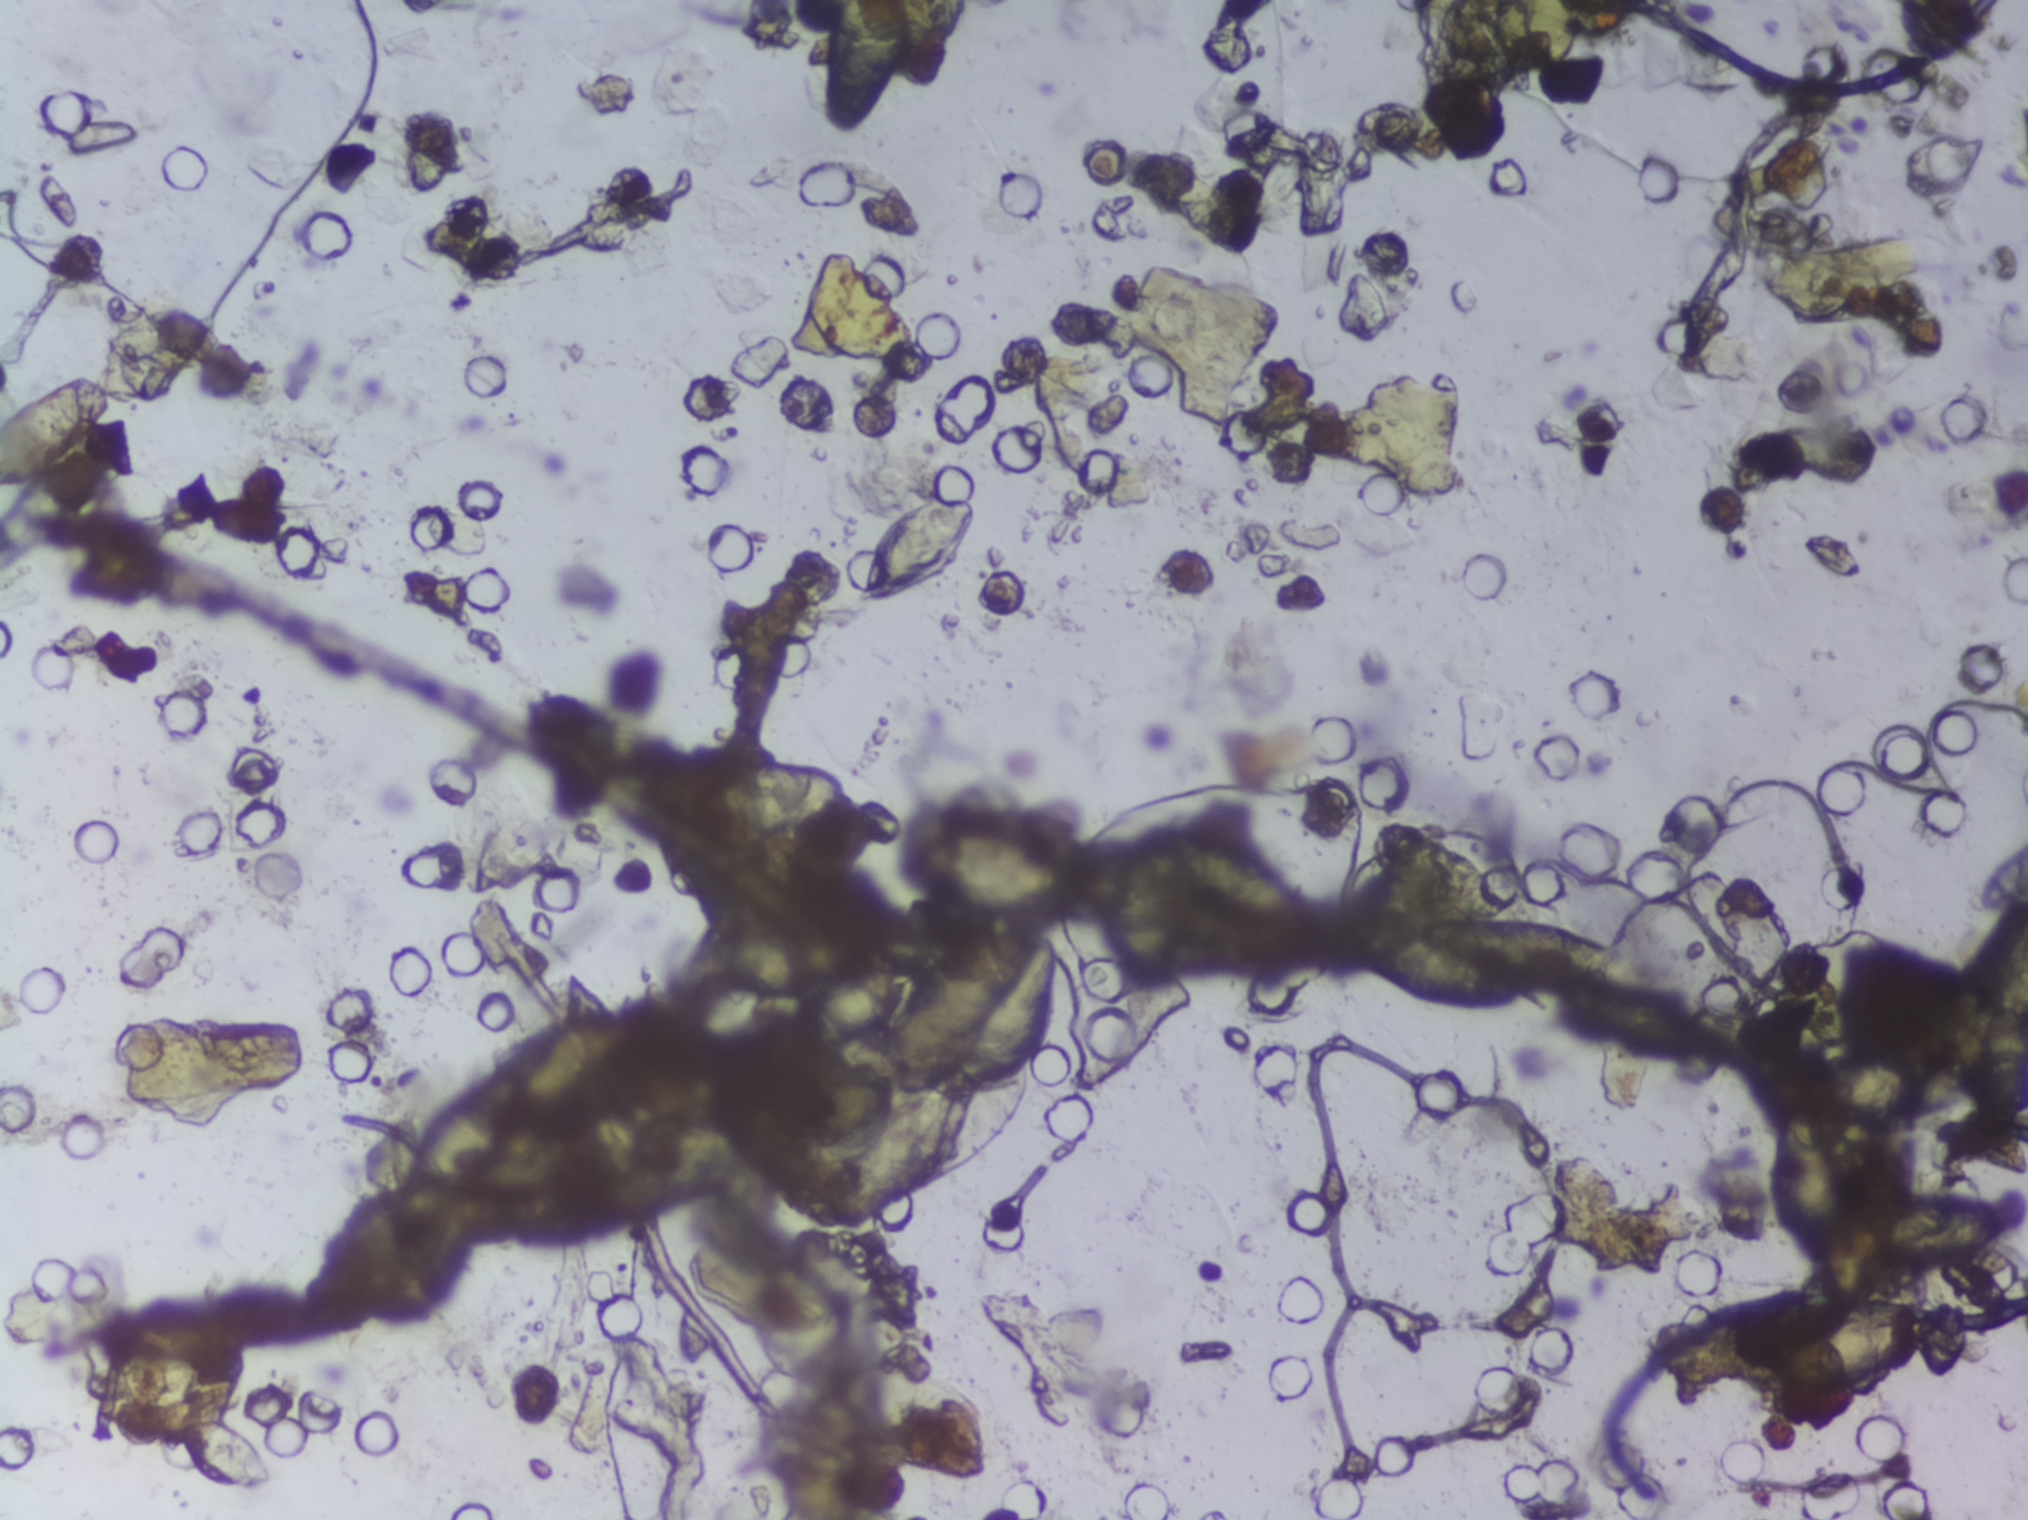
Photograph from an automated digital microscope: urine filter membrane, 4× objective. The image covers about 1.5 × 1.1 mm of the membrane.
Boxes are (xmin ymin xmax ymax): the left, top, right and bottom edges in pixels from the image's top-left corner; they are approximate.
Schistosoma eggs are outlined in ten areas of this image, listed from left to right: (xmin=0 ymin=376 xmax=111 ymax=493) (reaching the left edge of the frame); (xmin=633 ymin=752 xmax=854 ymax=841); (xmin=816 ymin=0 xmax=917 ymax=133) (reaching the top edge of the frame); (xmin=845 ymin=478 xmax=985 ymax=612); (xmin=890 ymin=828 xmax=1072 ymax=1104); (xmin=1109 ymin=822 xmax=1319 ymax=998); (xmin=1343 ymin=815 xmax=1610 ymax=1015); (xmin=1723 ymin=1290 xmax=1923 ymax=1383); (xmin=1765 ymin=1038 xmax=1969 ymax=1273); (xmin=1859 ymin=1188 xmax=2005 ymax=1257). Eggs that touch can end up inside the same outlined area.